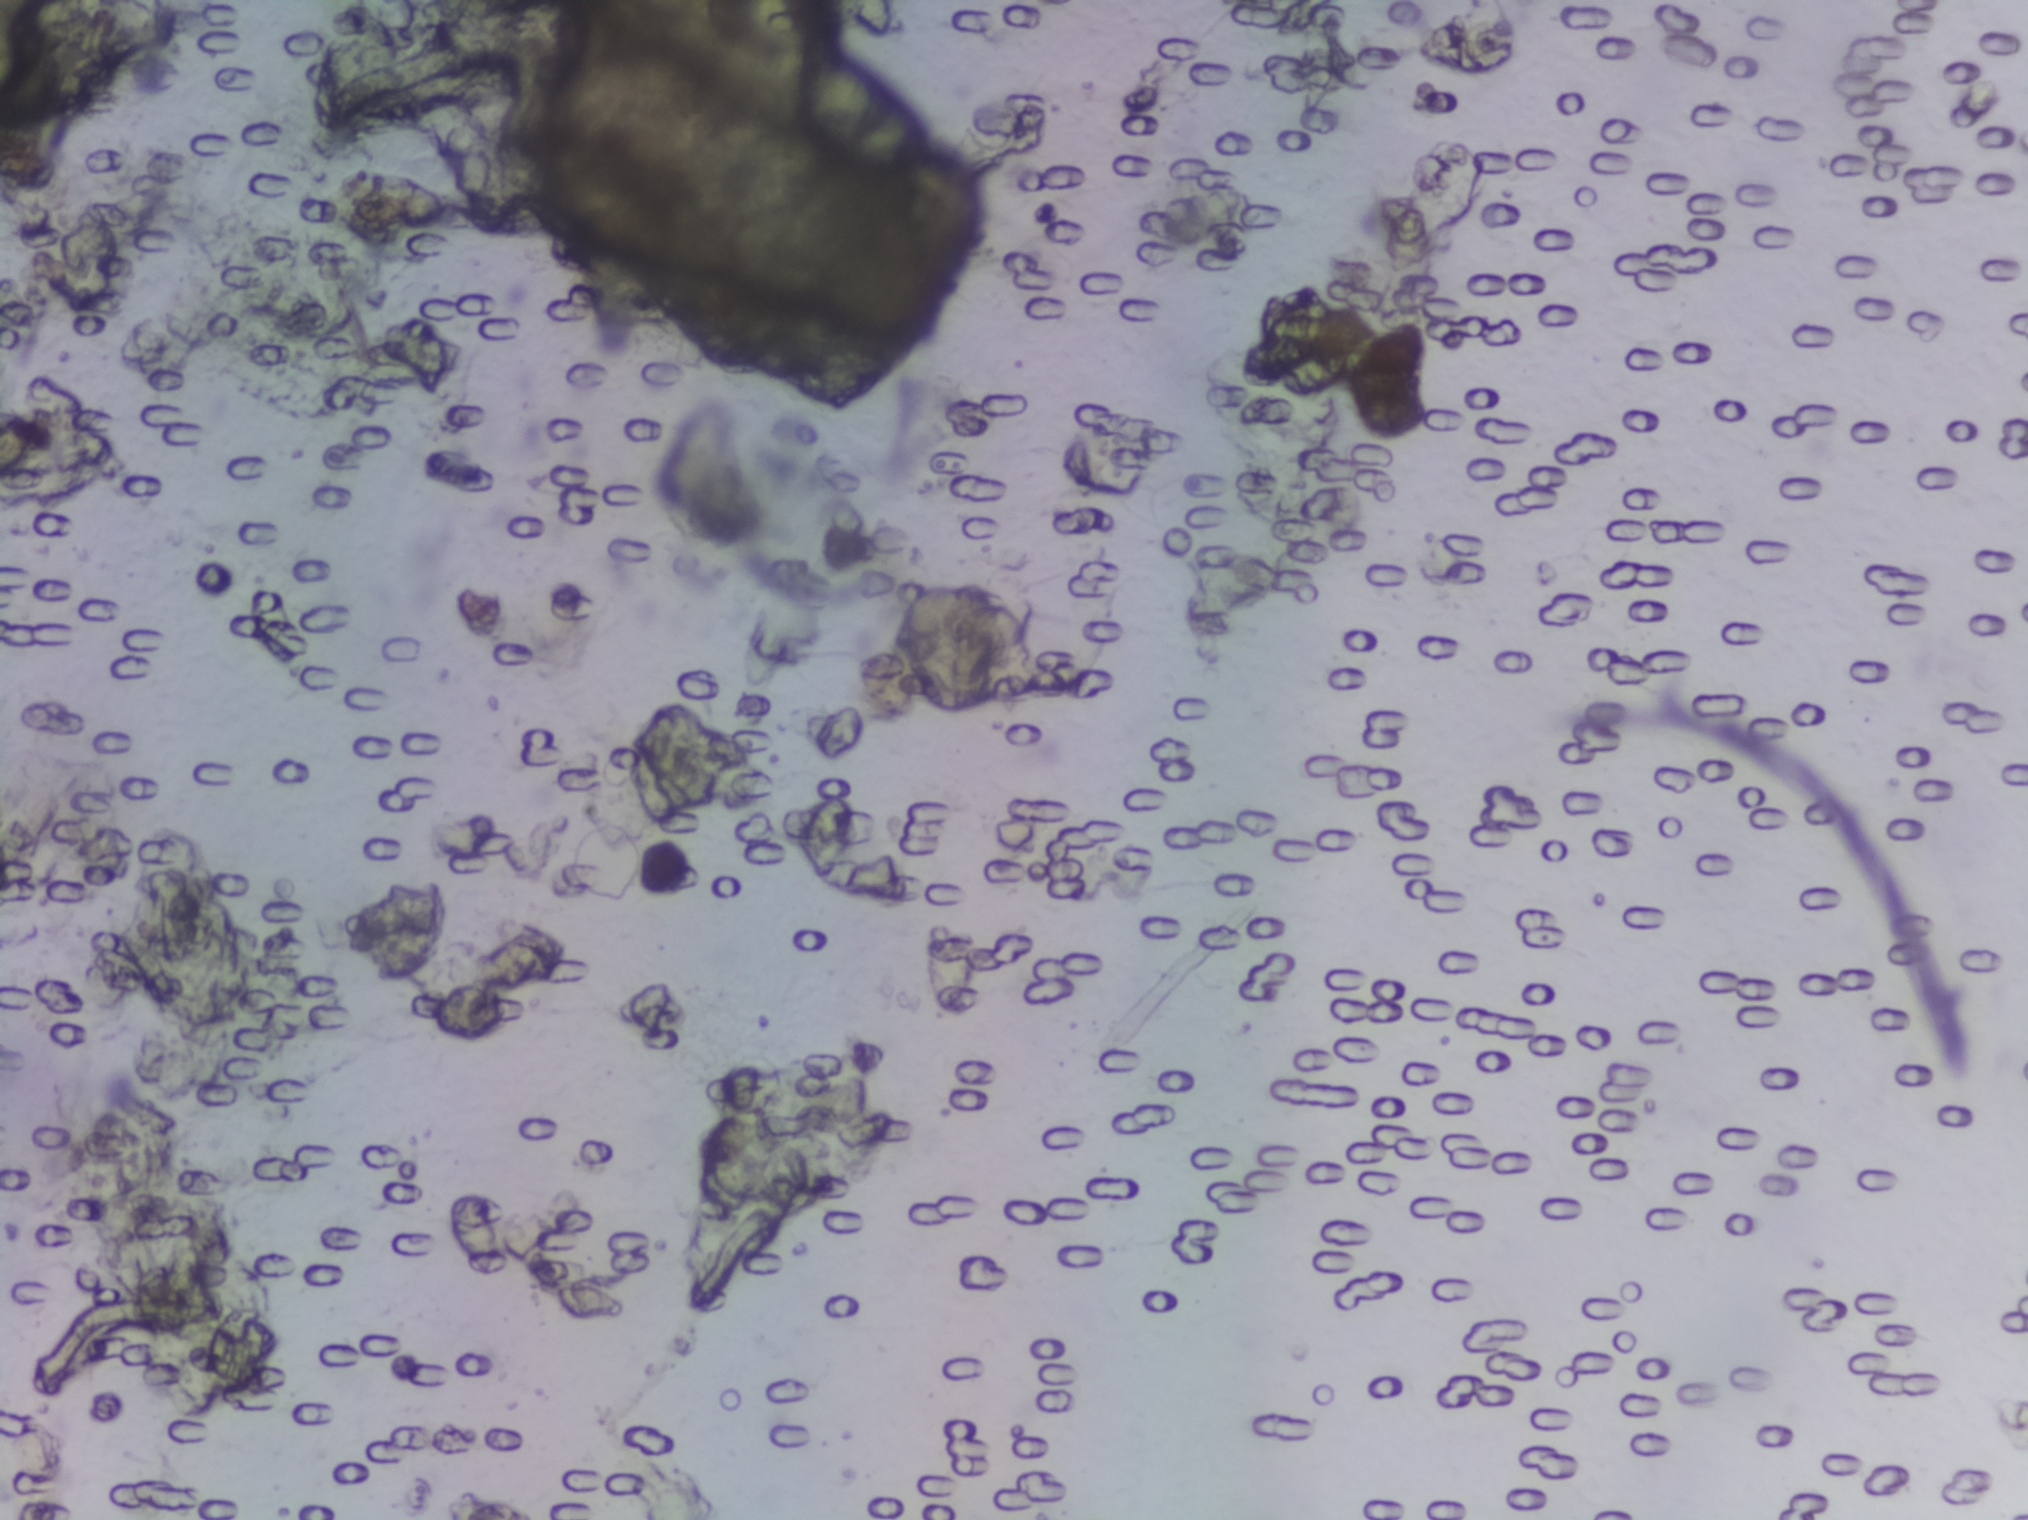
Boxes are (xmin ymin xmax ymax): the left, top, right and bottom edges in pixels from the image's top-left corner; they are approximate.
The expert annotation marks no Schistosoma egg in this field of view.
Urine filtration membrane under a 4× objective, photographed by an automated digital microscope.